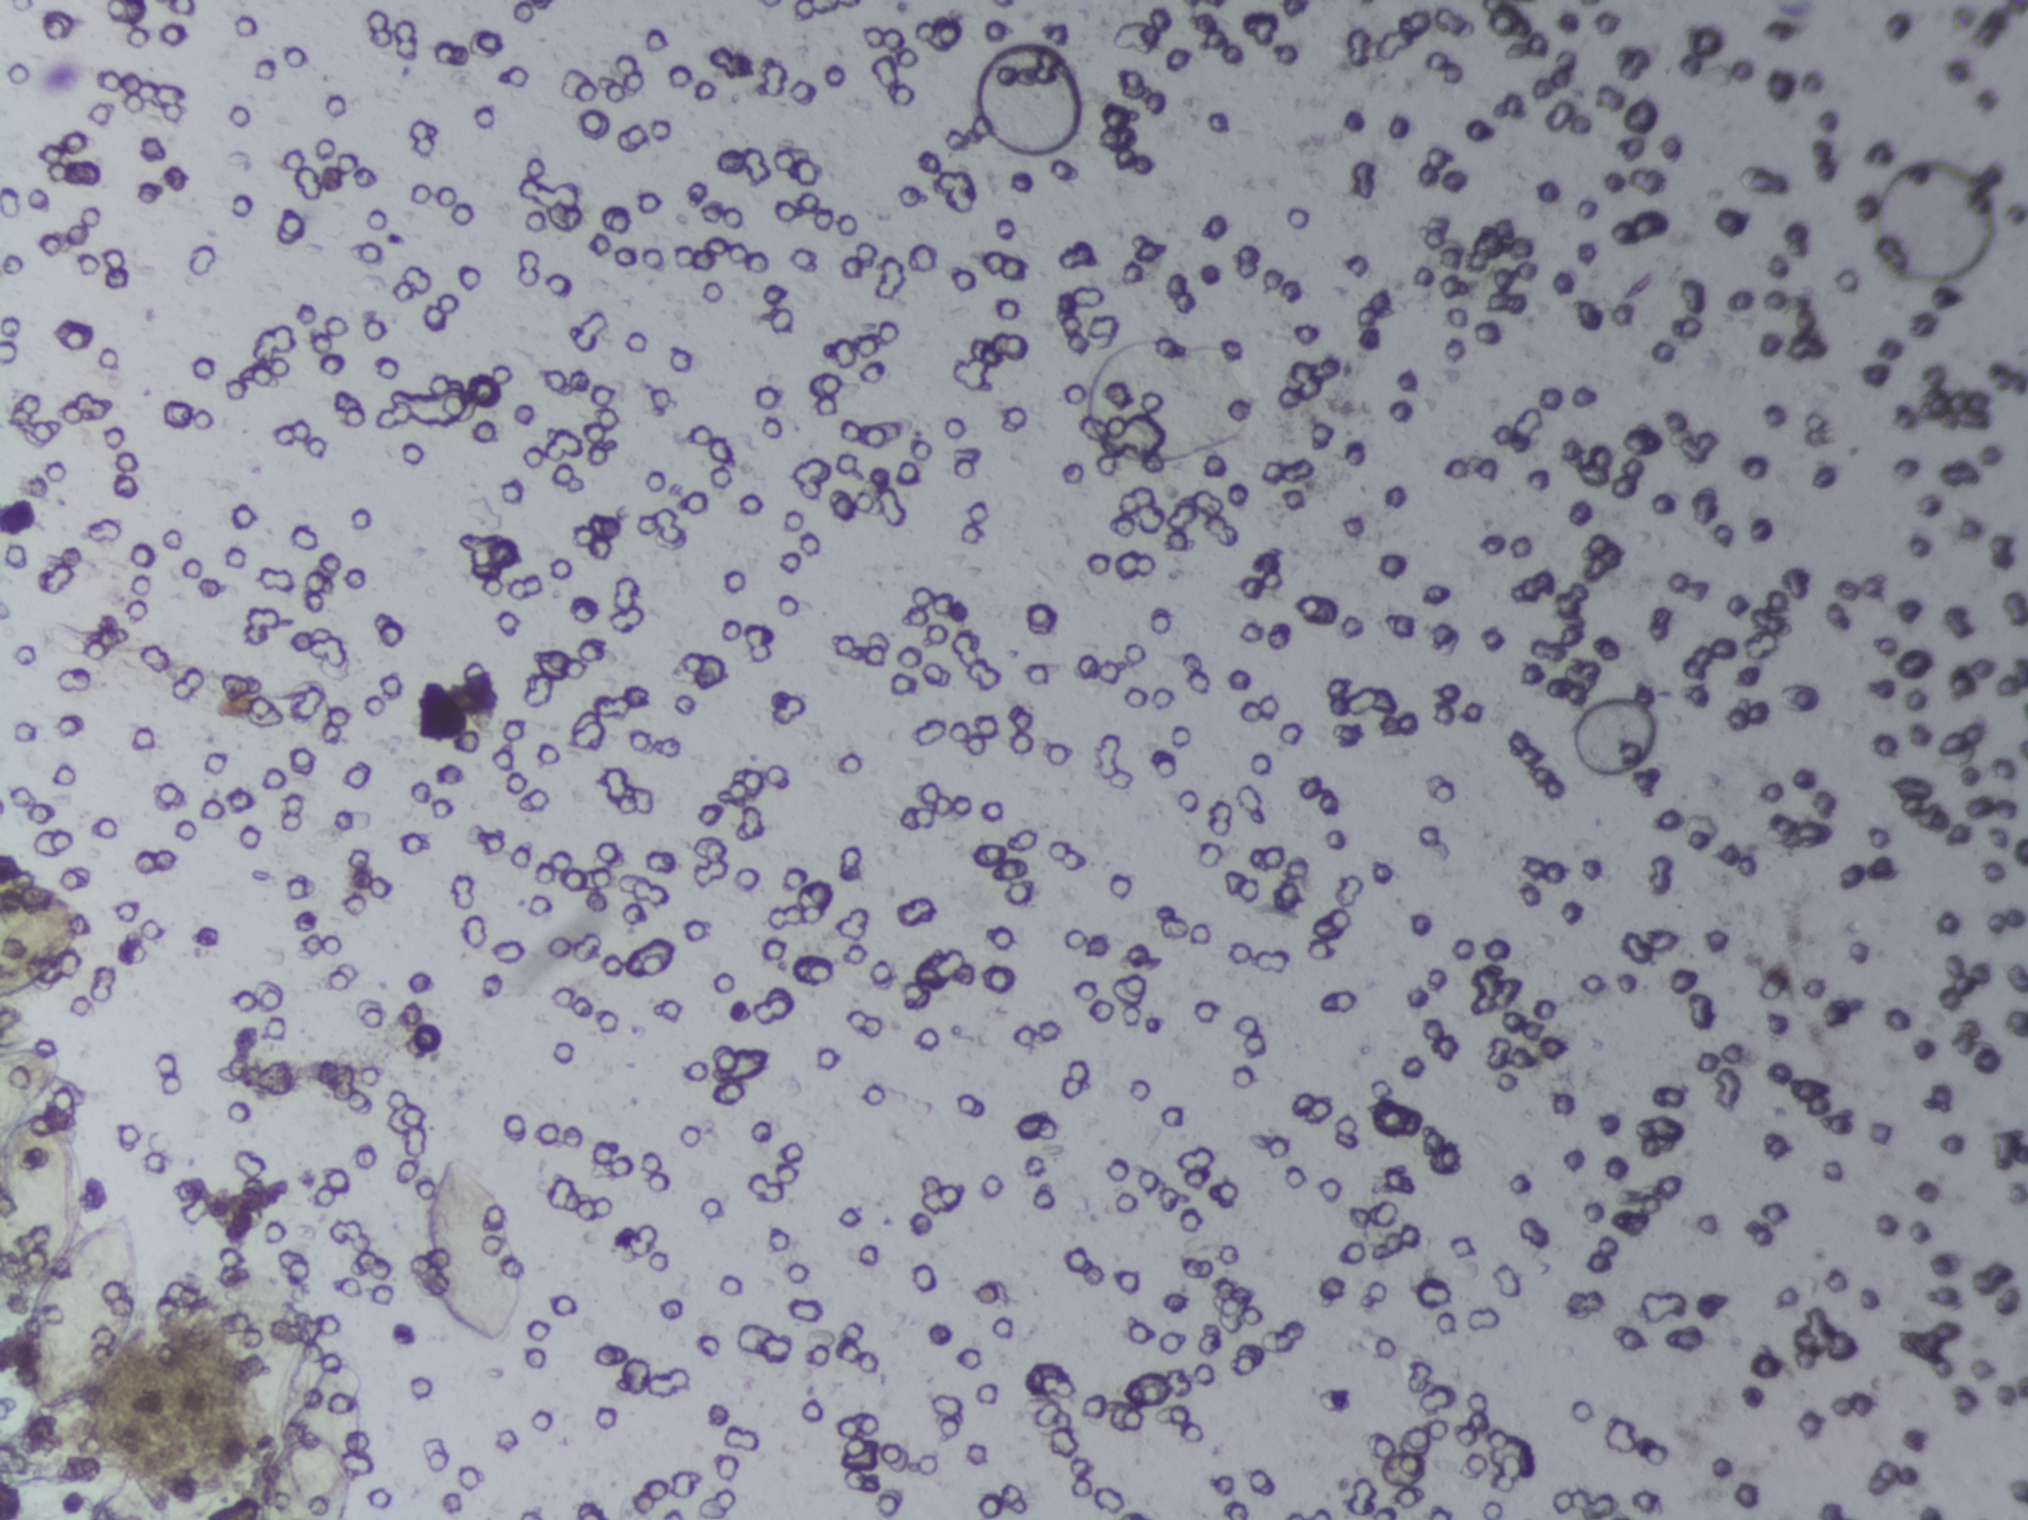
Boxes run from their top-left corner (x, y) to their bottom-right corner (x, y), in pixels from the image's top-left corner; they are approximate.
Schistosoma eggs, outlined areas: (0, 872) to (105, 1000) (reaching the left edge of the frame); (0, 1043) to (142, 1421) (reaching the left edge of the frame); (249, 1351) to (367, 1519) (reaching the bottom edge of the frame); (422, 1158) to (523, 1347). Eggs that touch can end up inside the same outlined area. Any one outlined egg may, rarely, be S. mansoni rather than S. haematobium.
Photograph from an automated digital microscope: urine filter membrane, 4× objective.